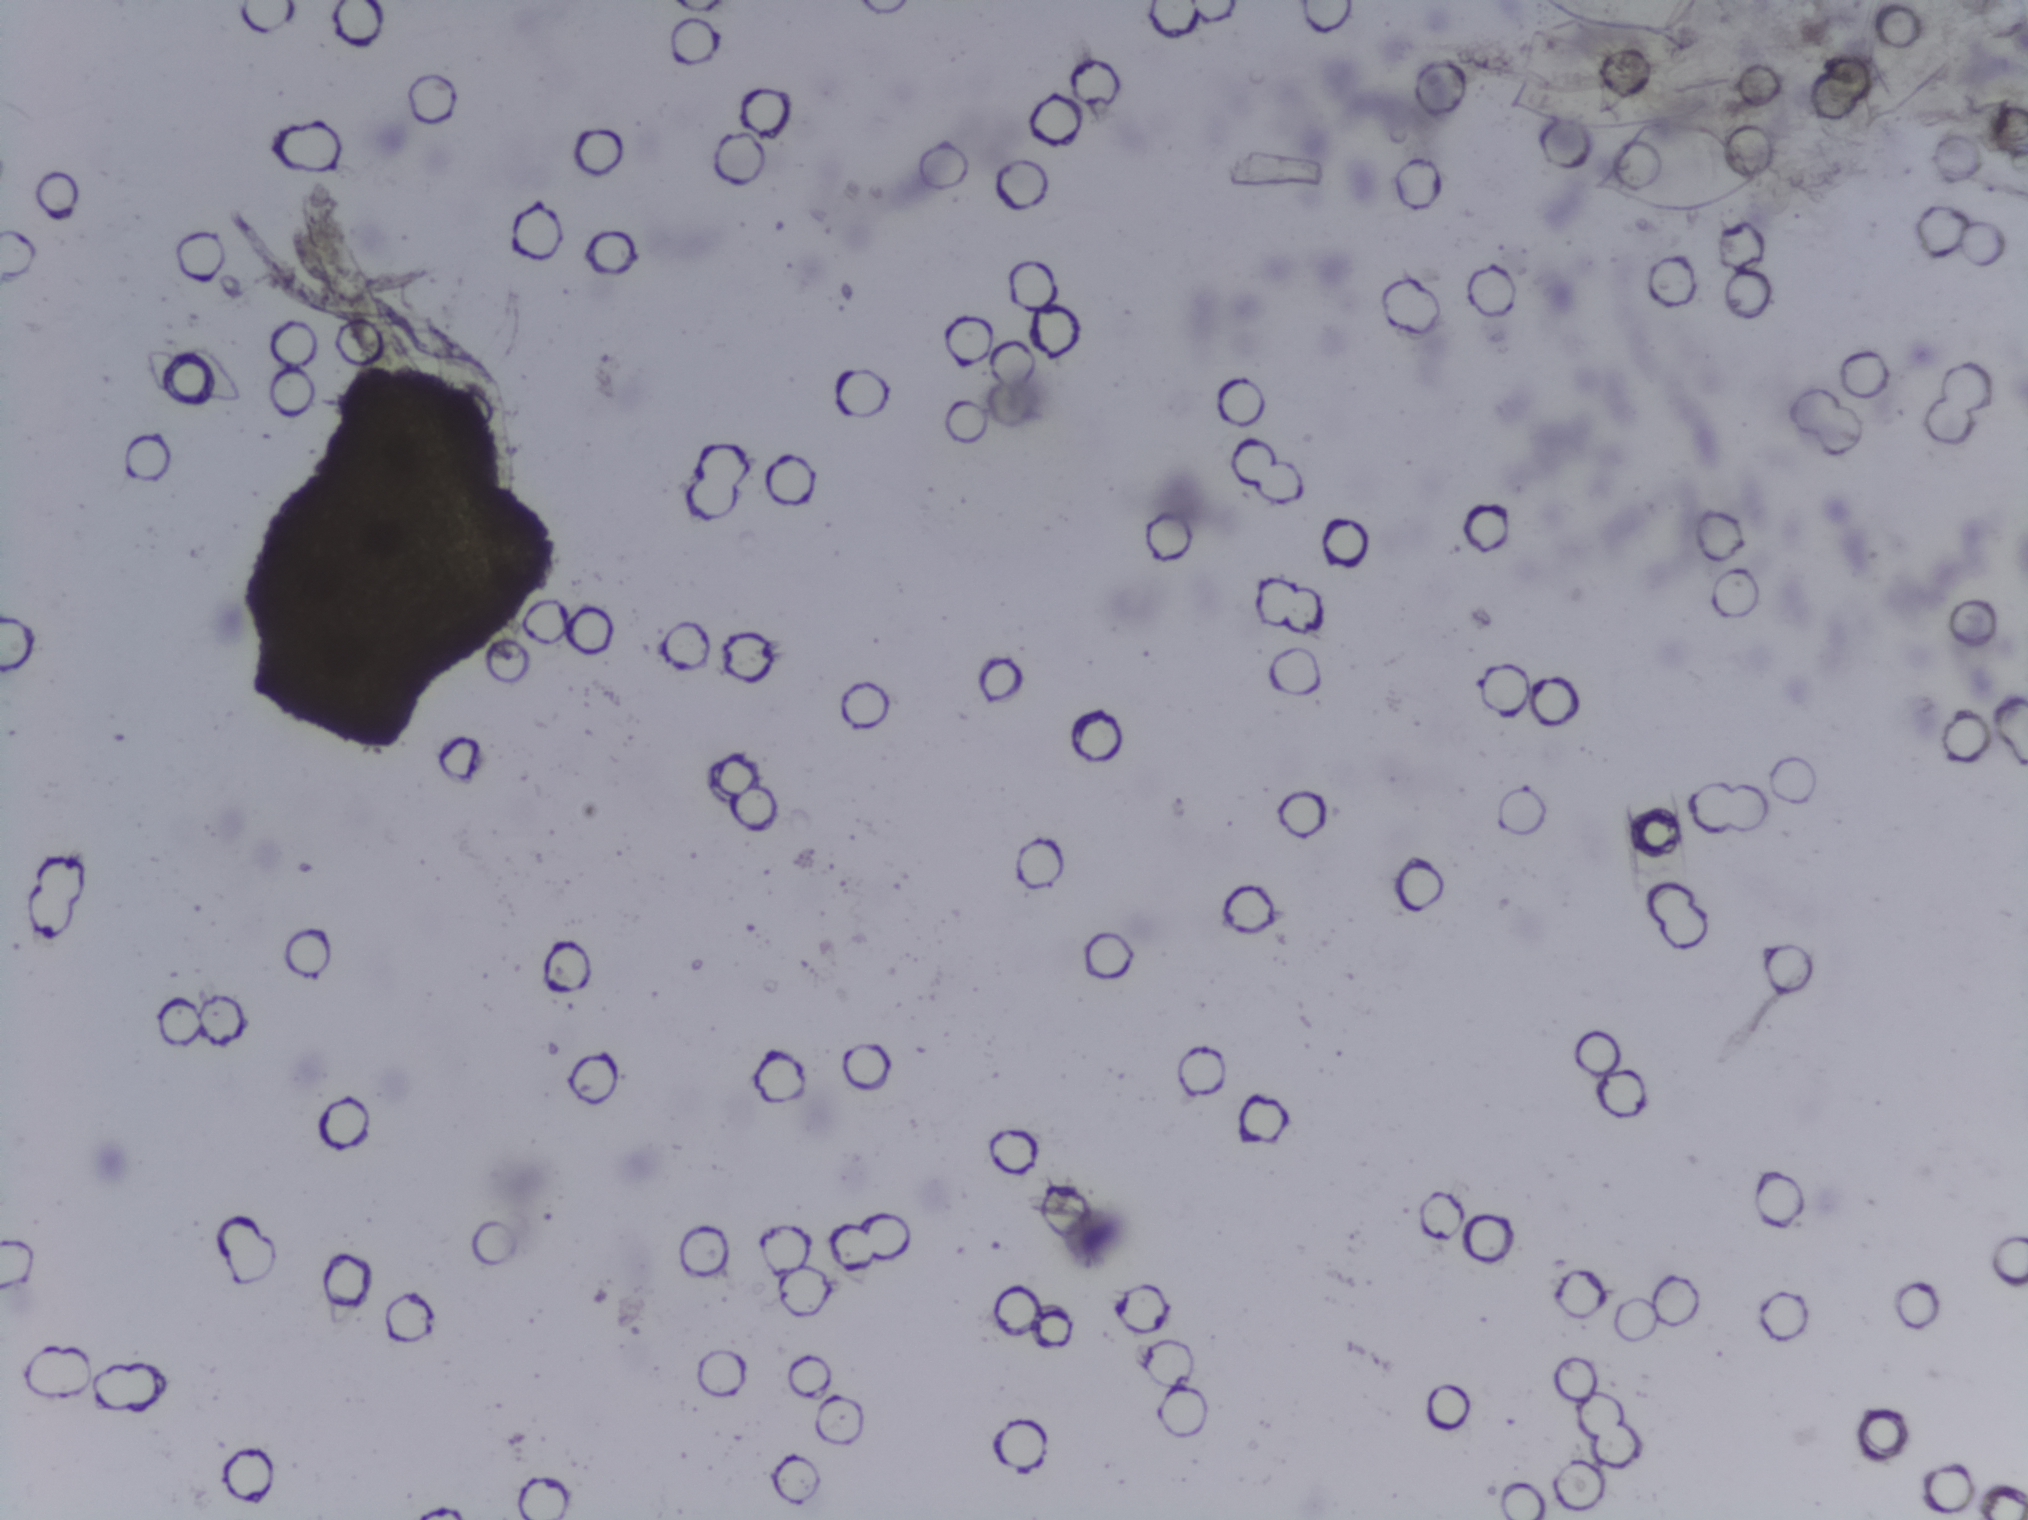
One field of view of a urine filter membrane, 4× objective, 2028 × 1520 pixels.
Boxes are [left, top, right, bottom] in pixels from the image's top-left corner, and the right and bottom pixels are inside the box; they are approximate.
Schistosoma eggs: none outlined.